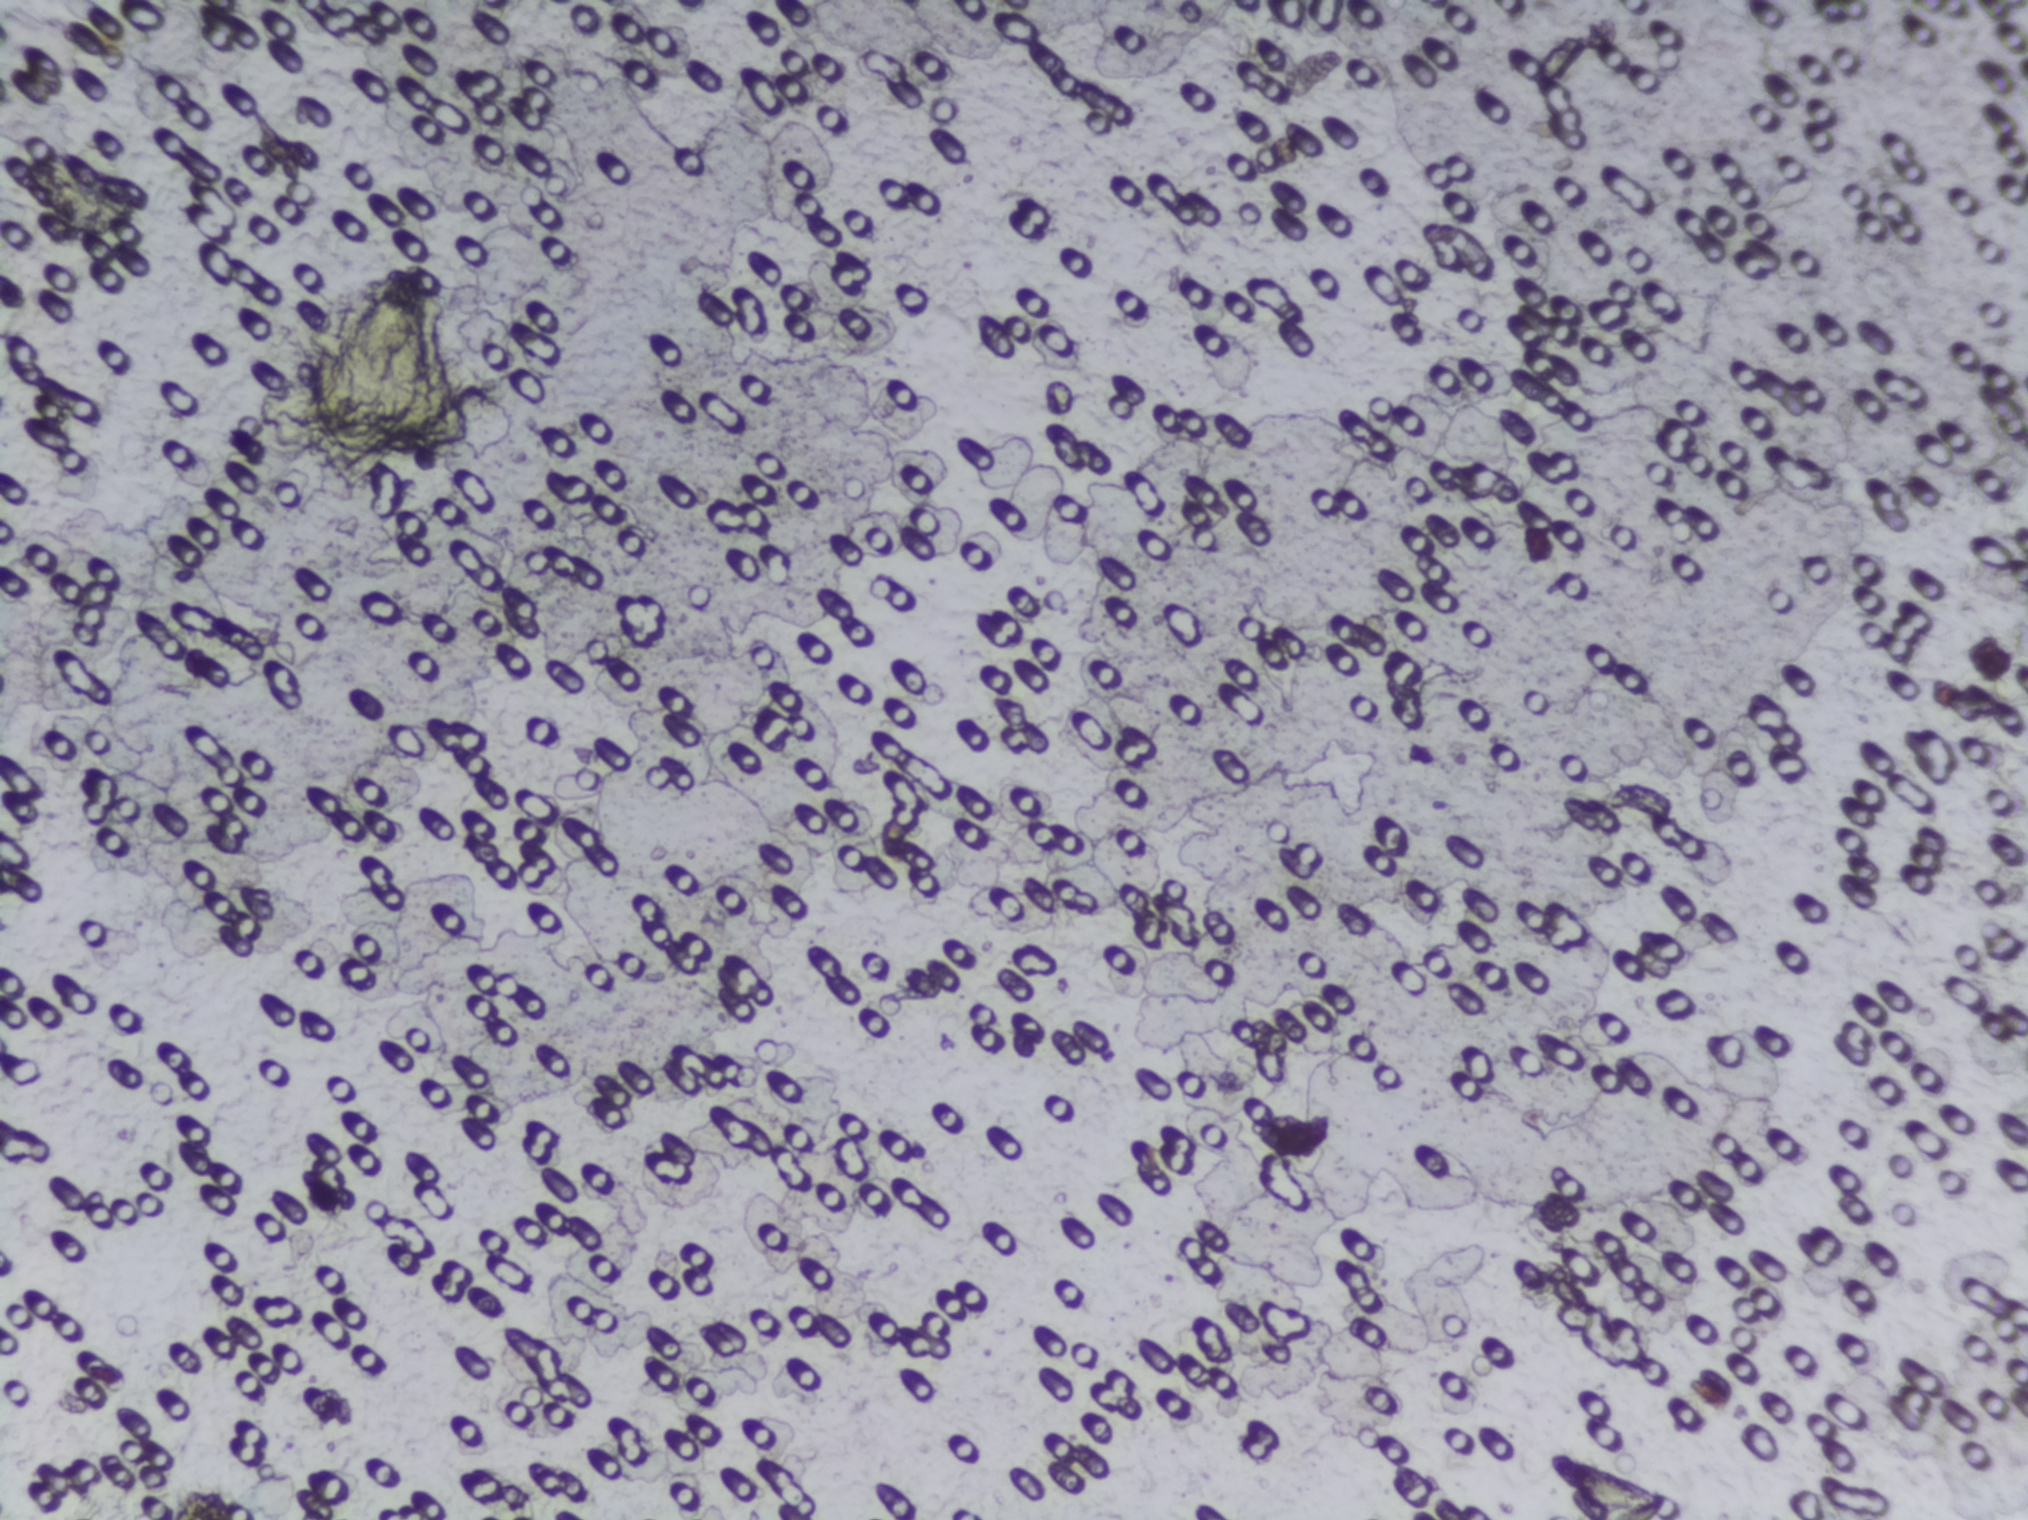
One field of view of a urine filter membrane, 4× objective, 2028 × 1520 pixels.
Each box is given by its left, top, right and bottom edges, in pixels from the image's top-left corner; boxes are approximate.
Schistosoma eggs are outlined in one area of this image: (left=313, top=266, right=444, bottom=484). Marked pixels, not the box around them: about 0.6% of the image. Eggs that touch can end up inside the same outlined area.